Photograph from an automated digital microscope: urine filter membrane, 4× objective.
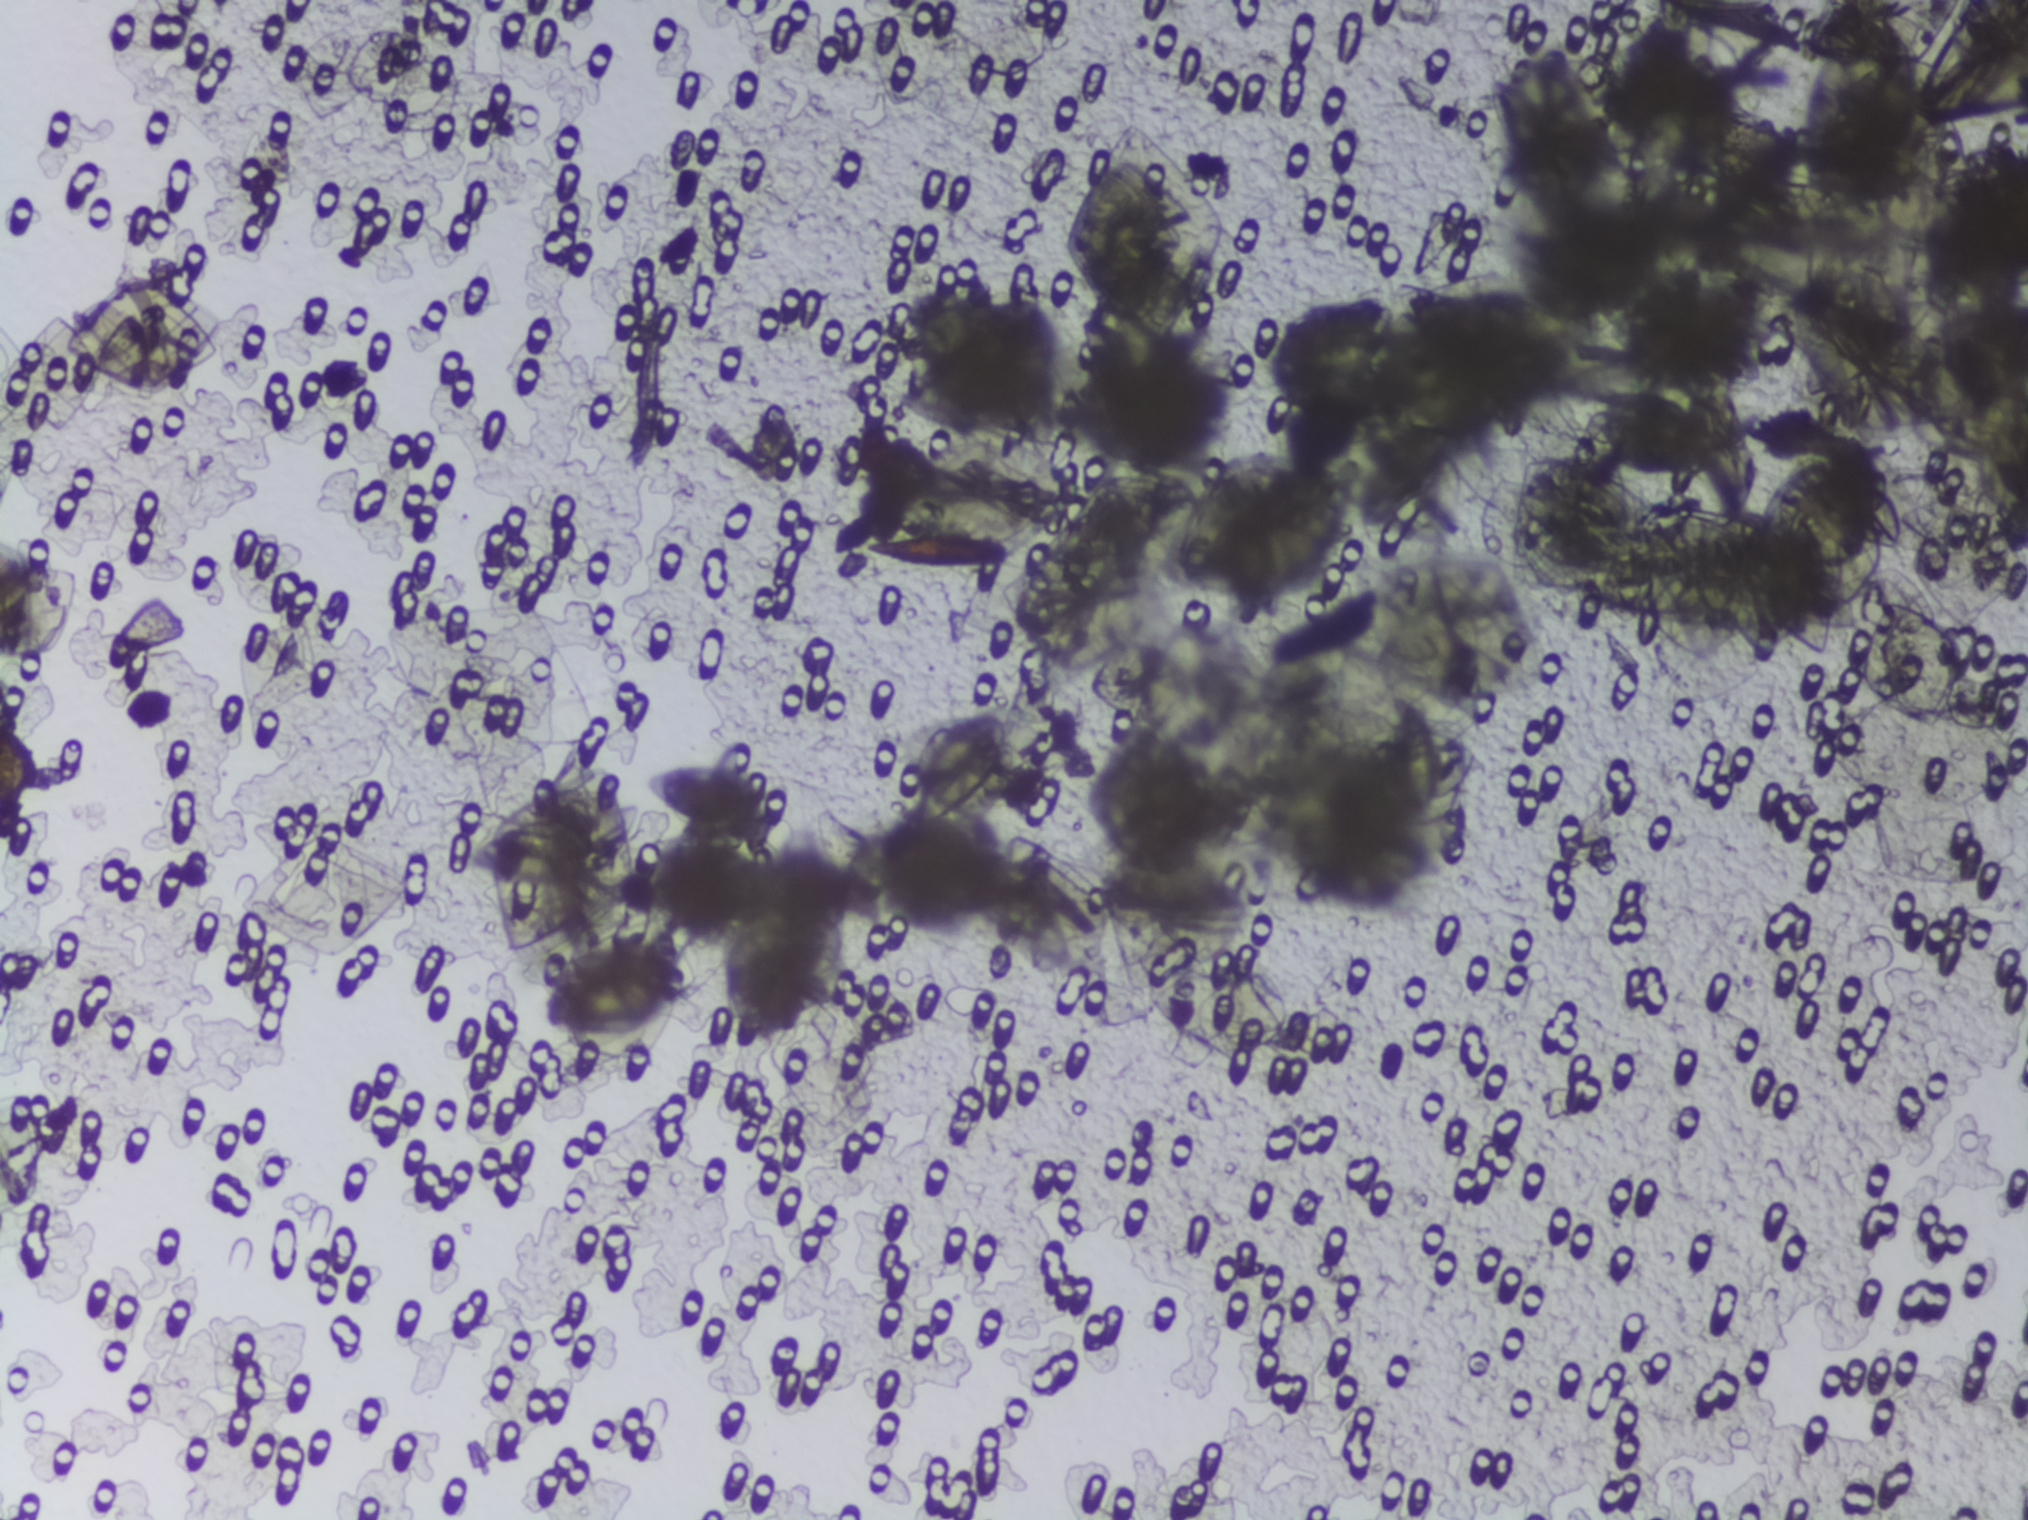
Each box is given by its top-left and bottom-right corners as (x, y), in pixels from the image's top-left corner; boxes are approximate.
Schistosoma eggs, outlined areas: top-left (644, 770), bottom-right (773, 826). An outlined area can hold more than one egg. Any one outlined egg may, rarely, be S. mansoni rather than S. haematobium.